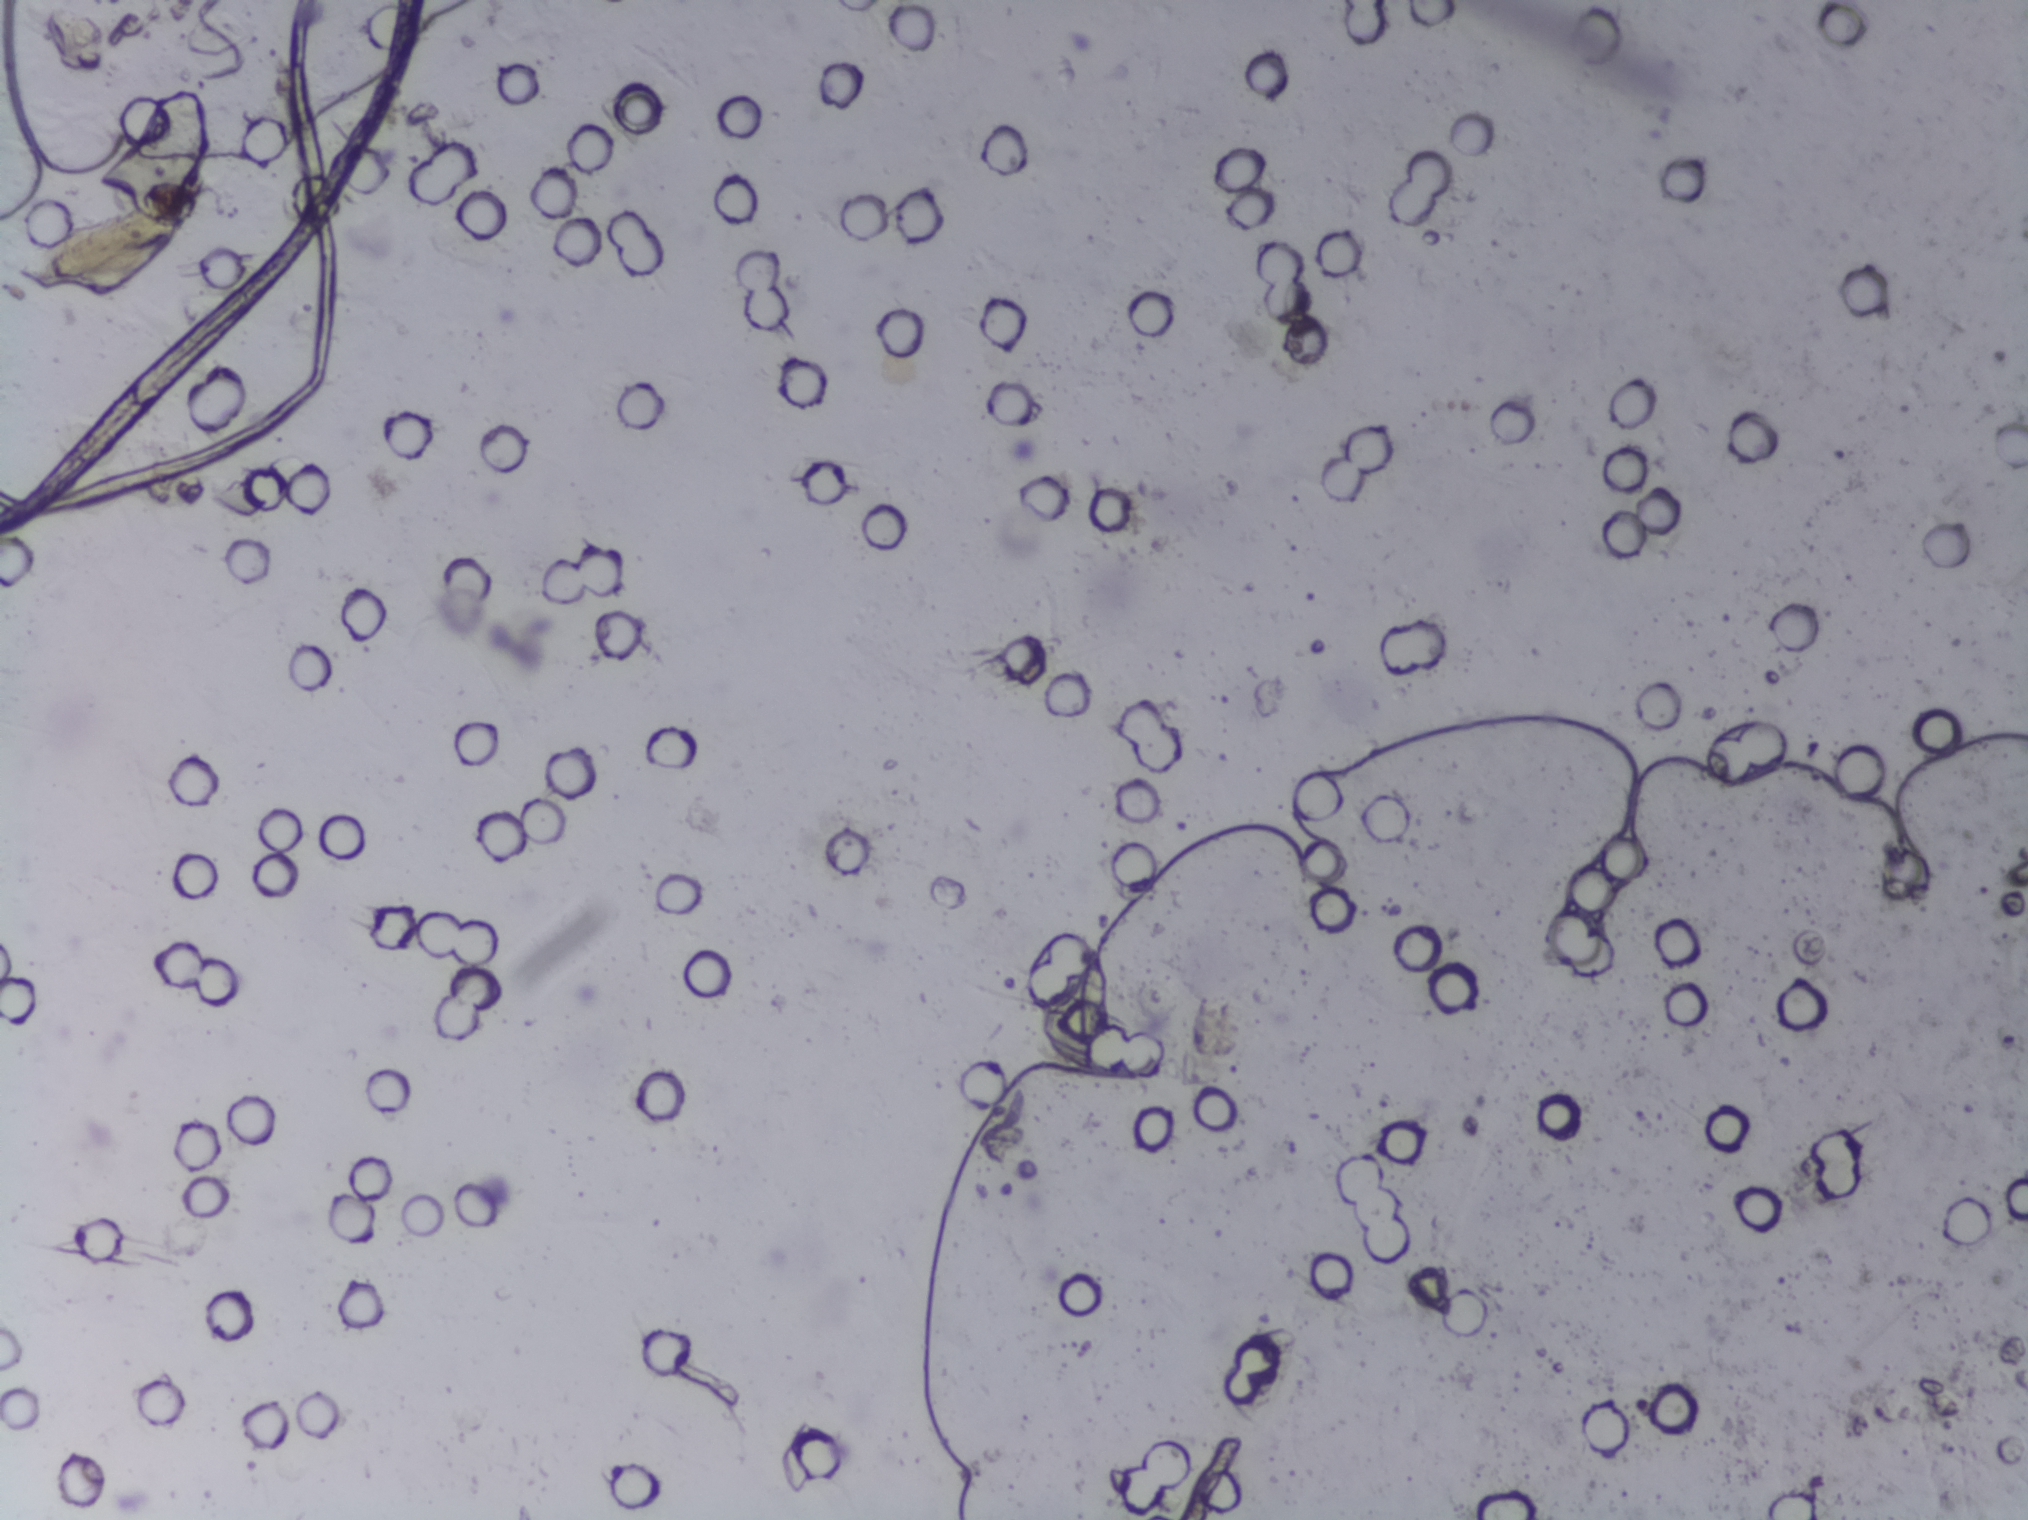
Photomicrograph of a urine filtration membrane, 4× objective.
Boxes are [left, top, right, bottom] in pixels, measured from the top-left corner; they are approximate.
No area of this image was outlined as a Schistosoma egg.